Urine filter membrane photographed through a 4× microscope objective.
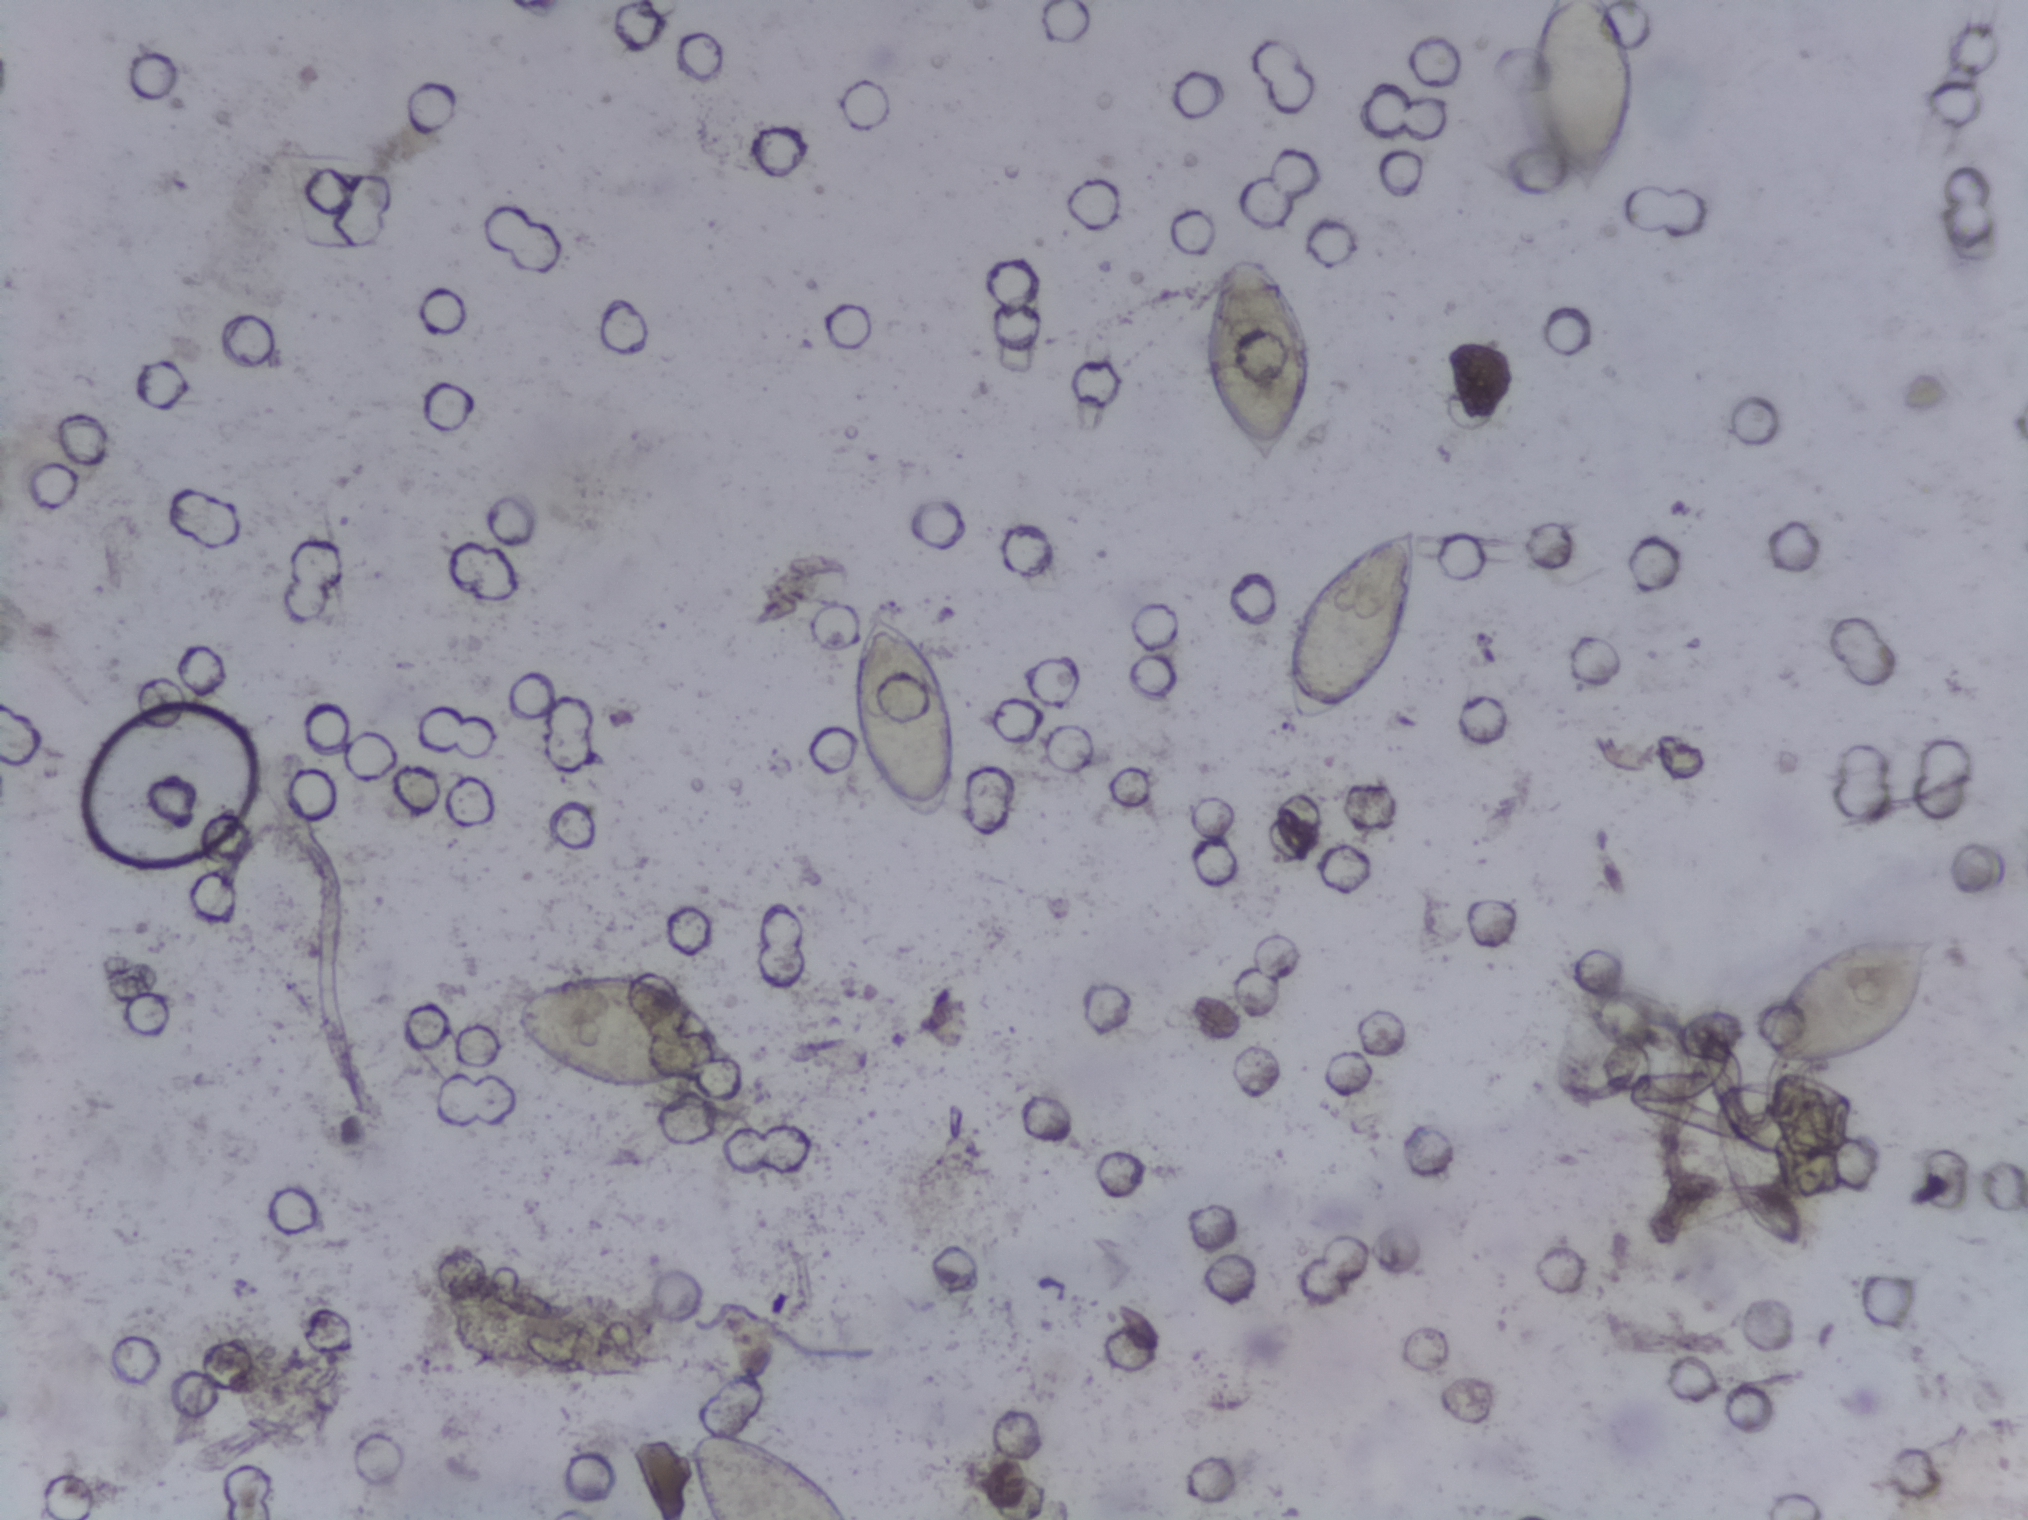
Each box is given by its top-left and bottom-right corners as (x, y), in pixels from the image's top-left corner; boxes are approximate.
Findings: seven areas outlined as Schistosoma eggs. Locations, left to right: top-left (515, 967), bottom-right (742, 1091); top-left (690, 1429), bottom-right (854, 1519) (reaching the bottom edge of the frame); top-left (850, 608), bottom-right (956, 825); top-left (1200, 256), bottom-right (1312, 472); top-left (1283, 526), bottom-right (1420, 722); top-left (1531, 0), bottom-right (1639, 198) (reaching the top edge of the frame); top-left (1761, 928), bottom-right (1937, 1070). The marked pixels themselves, not the boxes around them, cover about 3.7% of the image. Eggs that touch can end up inside the same outlined area.